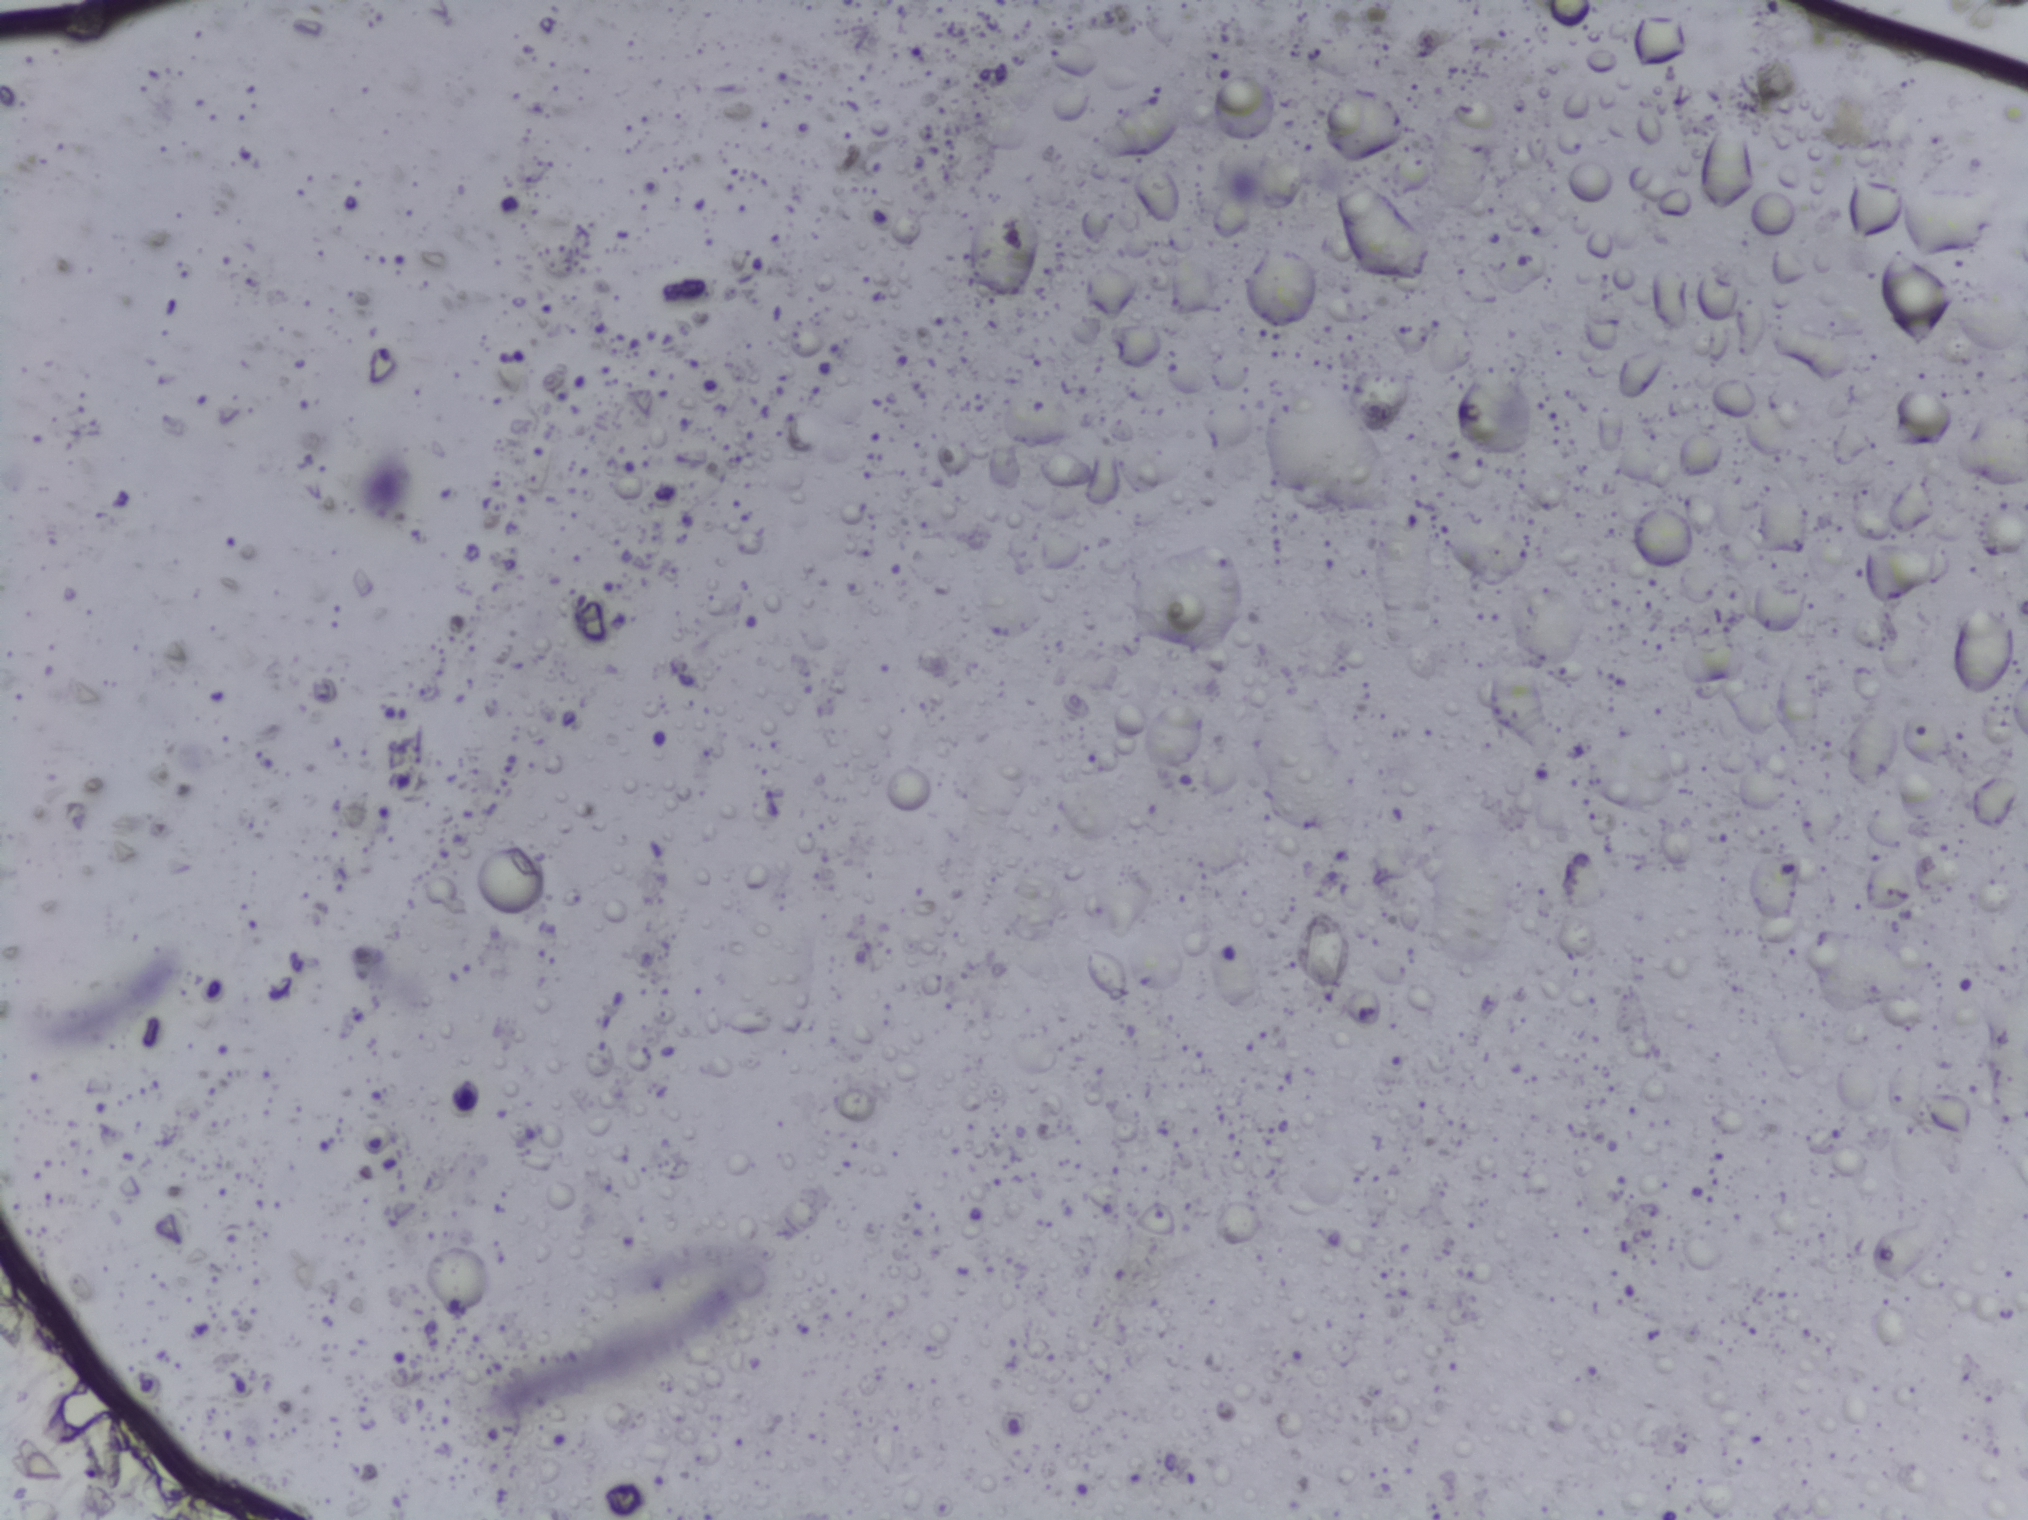
Urine filter membrane photographed through a 4× microscope objective.
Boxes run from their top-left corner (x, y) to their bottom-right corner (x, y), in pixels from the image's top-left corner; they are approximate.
No area of this image was outlined as a Schistosoma egg.